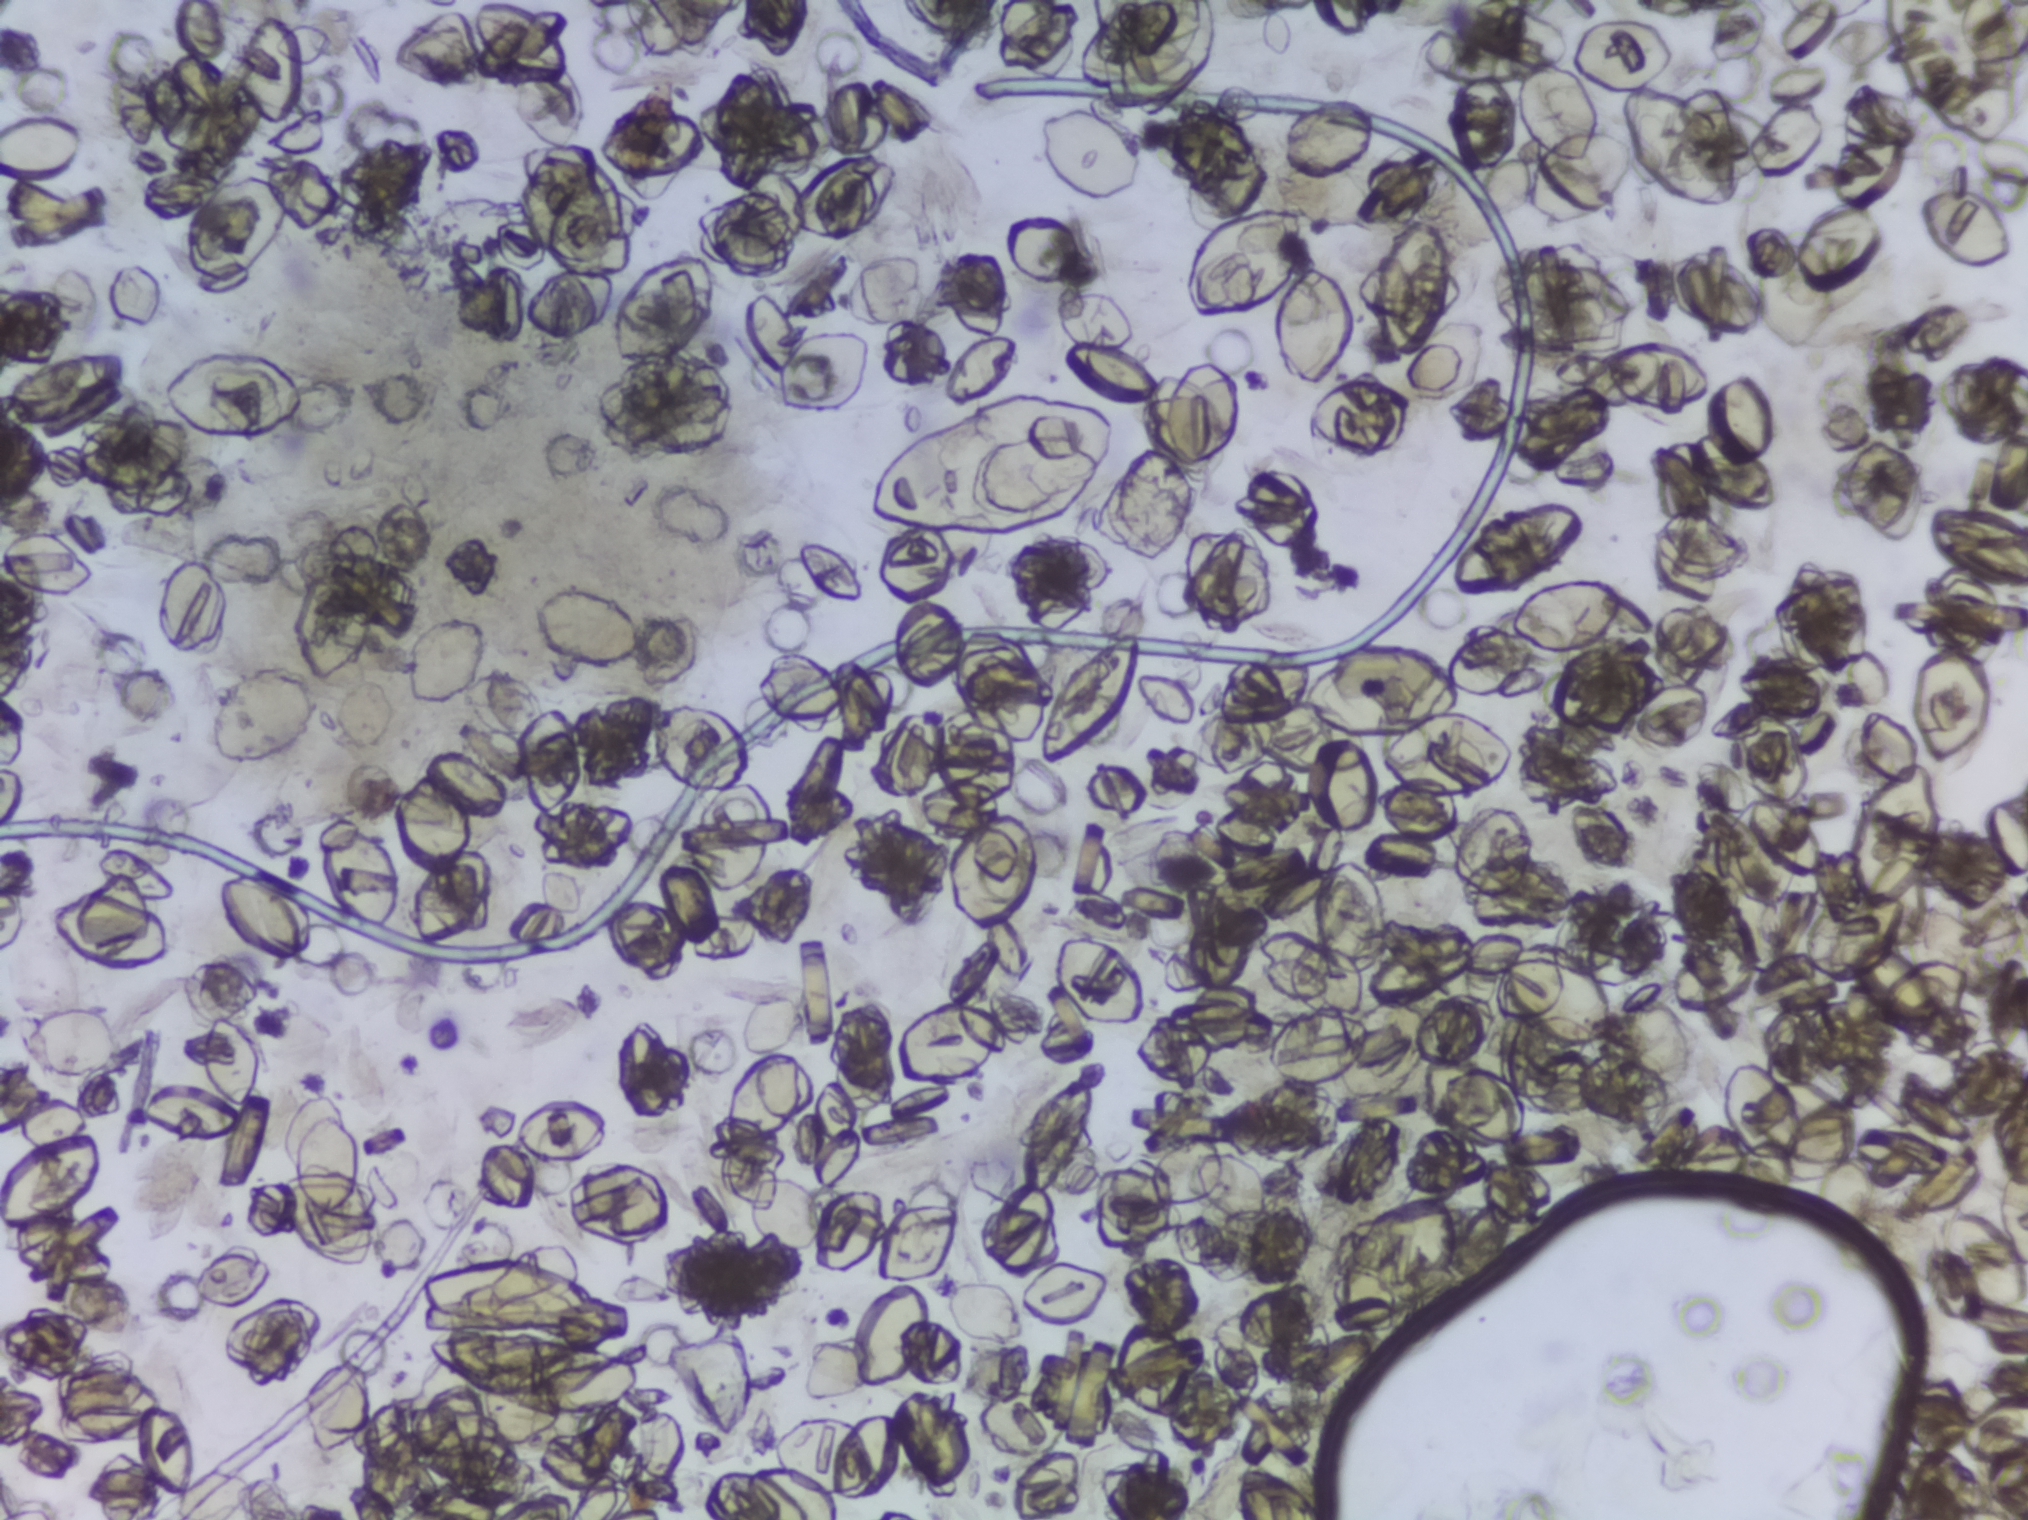
Microscope photograph (4× objective) of a membrane that a urine sample was filtered through.
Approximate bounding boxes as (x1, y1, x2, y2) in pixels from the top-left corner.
No area of this image was outlined as a Schistosoma egg.